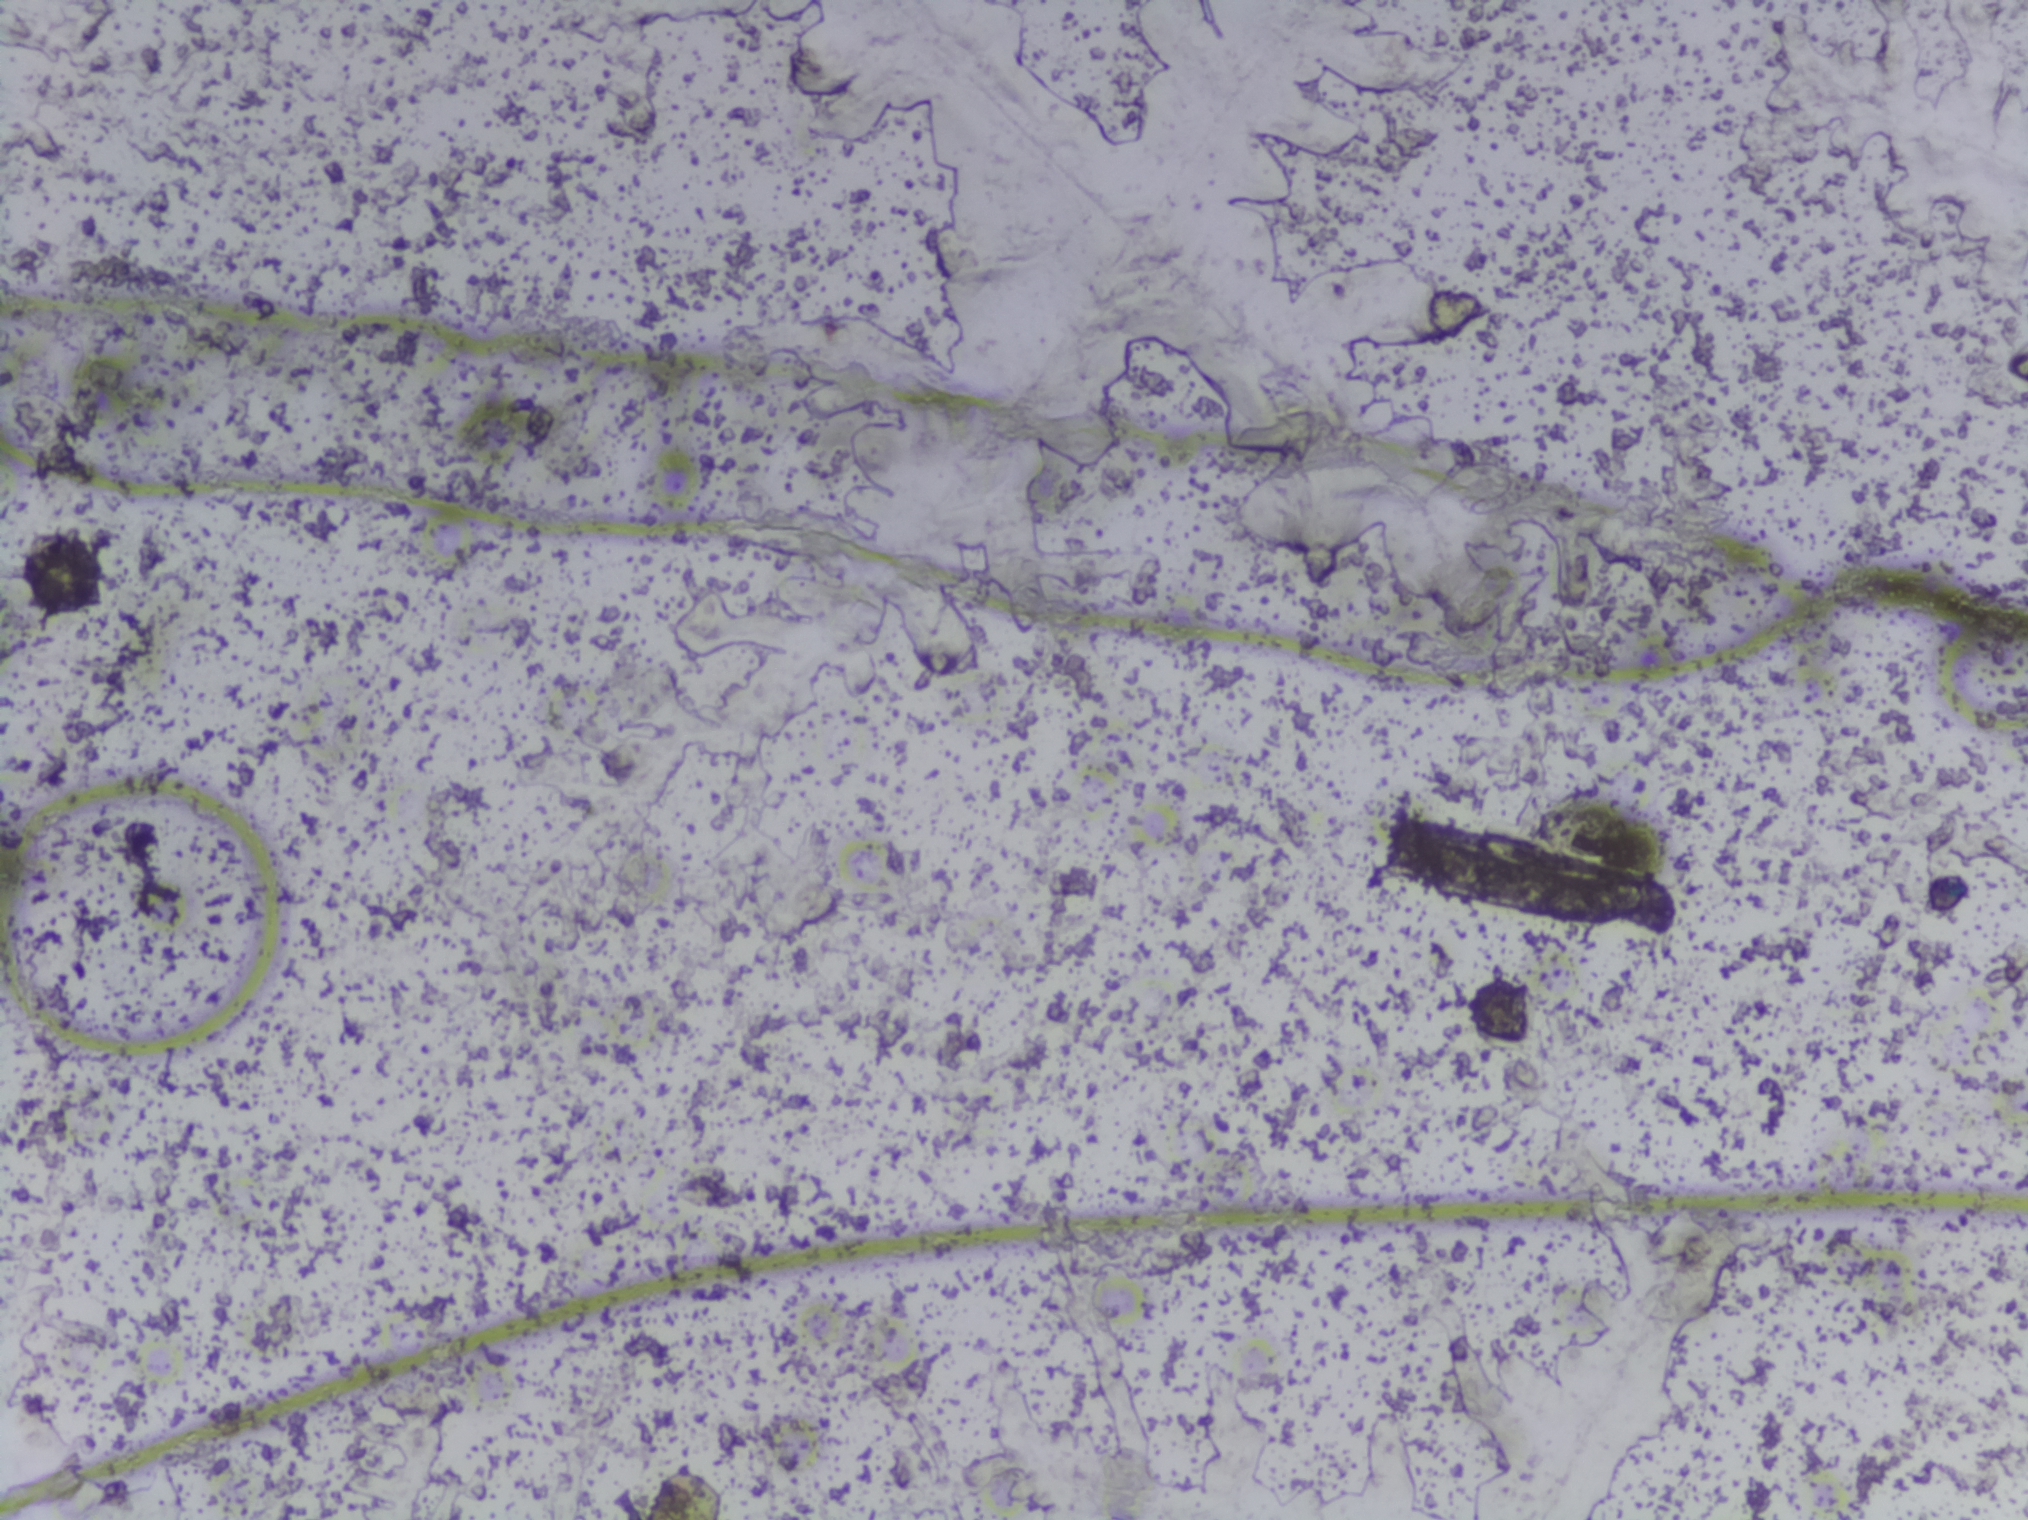
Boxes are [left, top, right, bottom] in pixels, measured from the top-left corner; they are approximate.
Schistosoma eggs: none outlined.
Photograph from an automated digital microscope: urine filter membrane, 4× objective.